Urine filter membrane photographed through a 4× microscope objective.
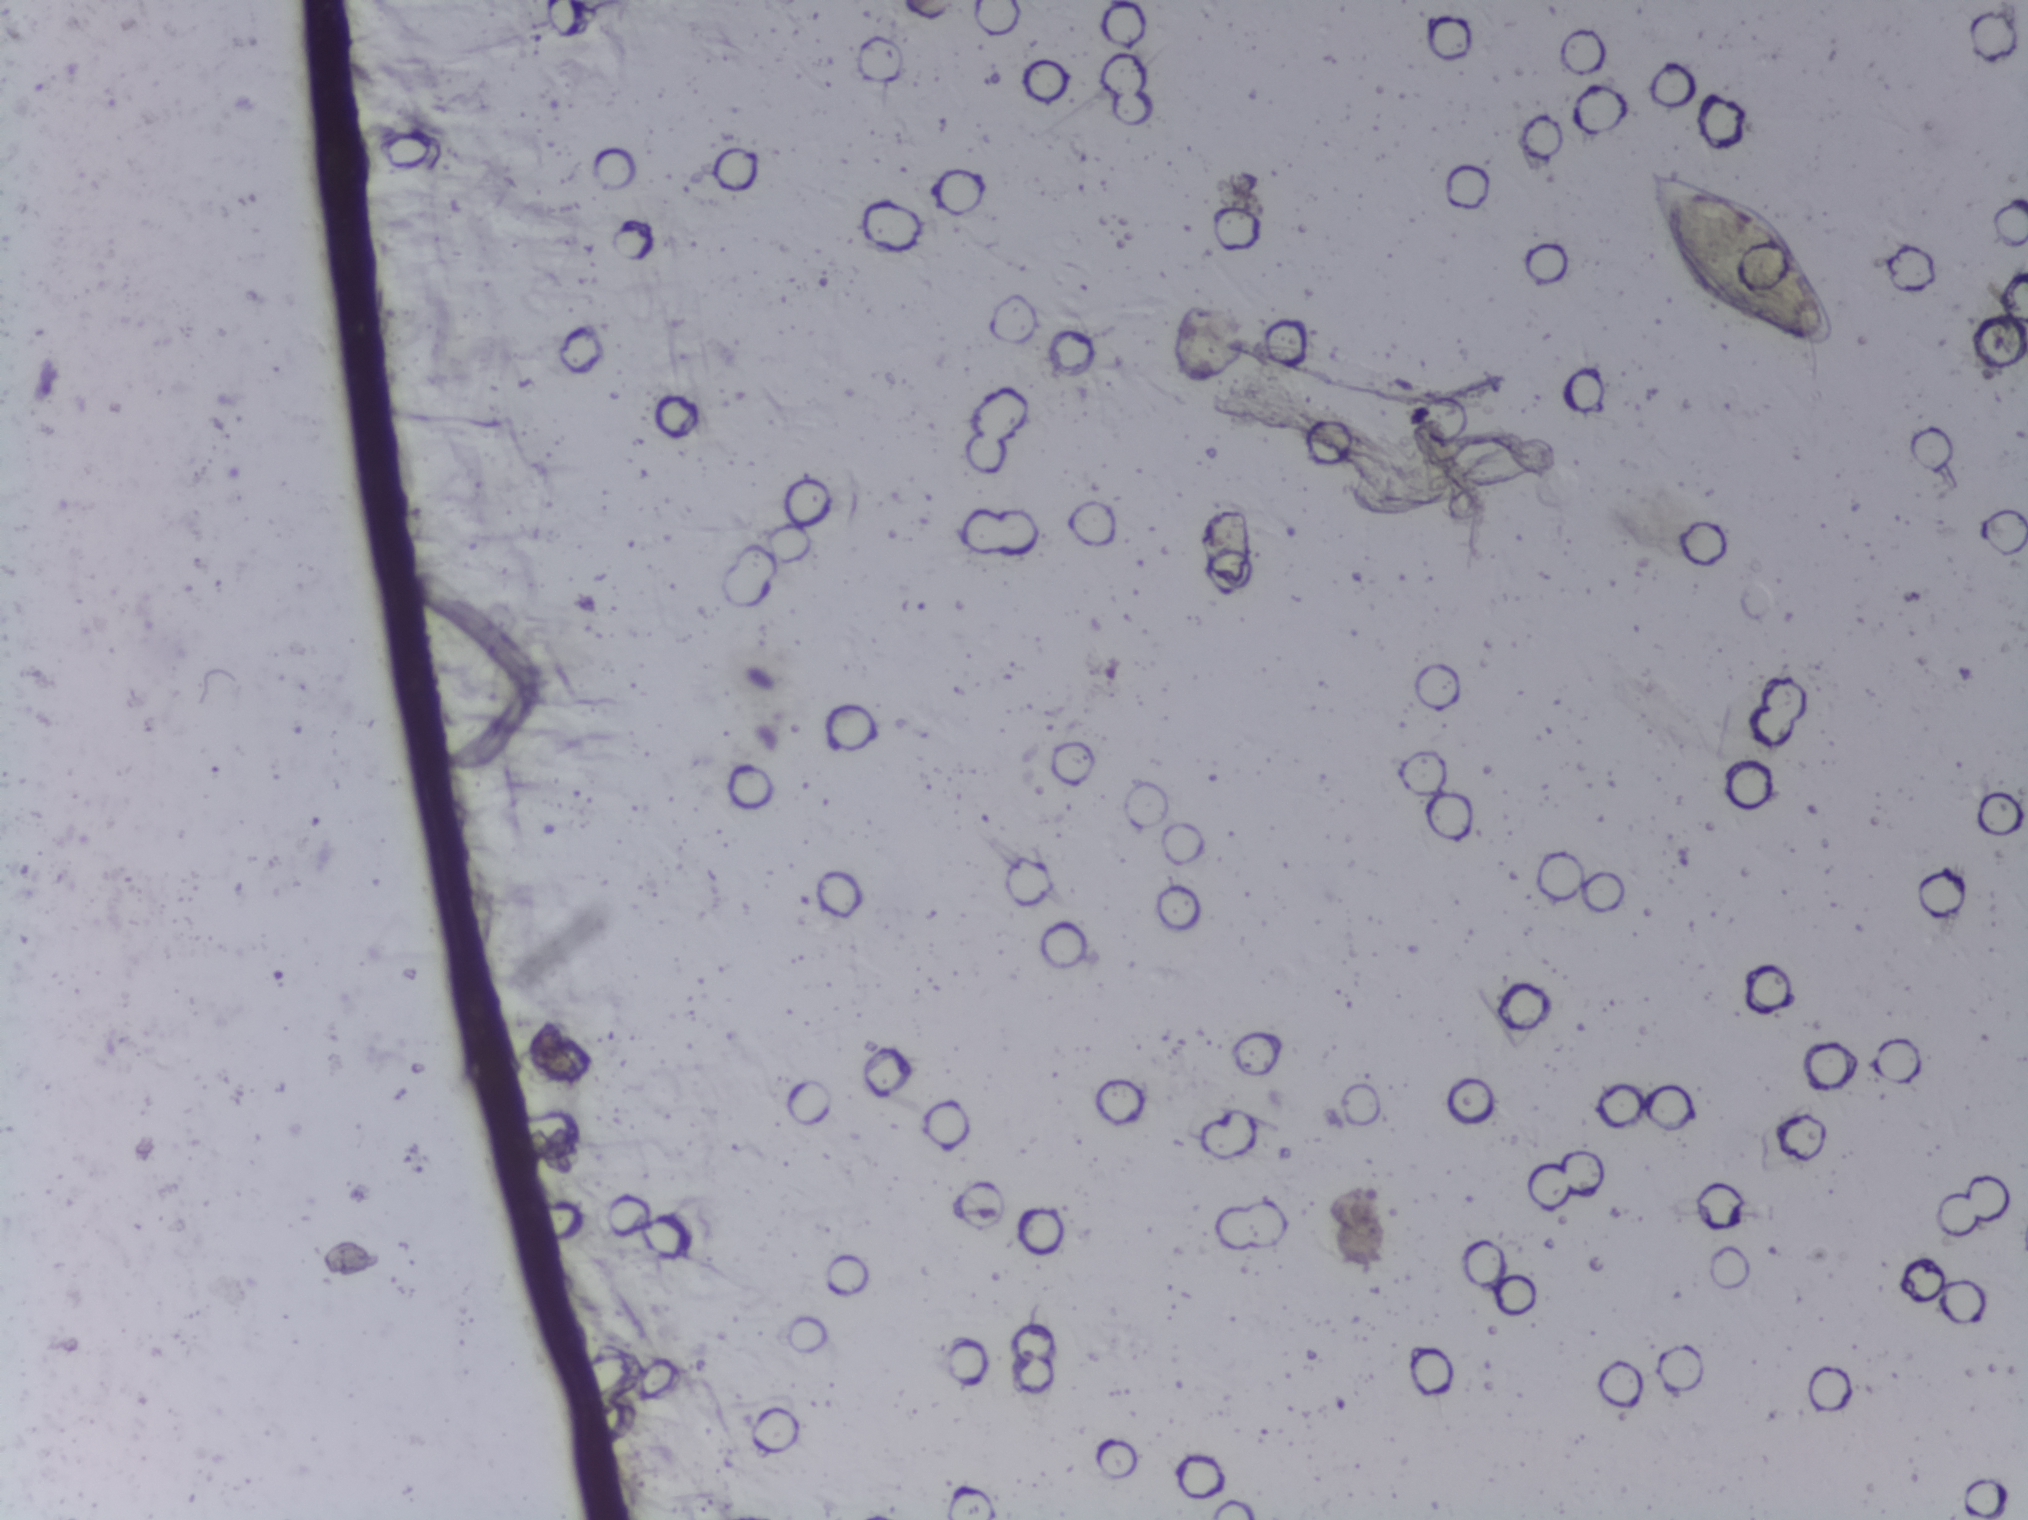
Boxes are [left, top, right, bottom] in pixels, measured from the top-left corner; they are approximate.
Findings: one area outlined as Schistosoma eggs. Location: [1647, 168, 1836, 350]. Marked pixels, not the box around them: about 0.6% of the image. A single outlined area may contain several eggs. A marked egg may occasionally be S. mansoni rather than S. haematobium.